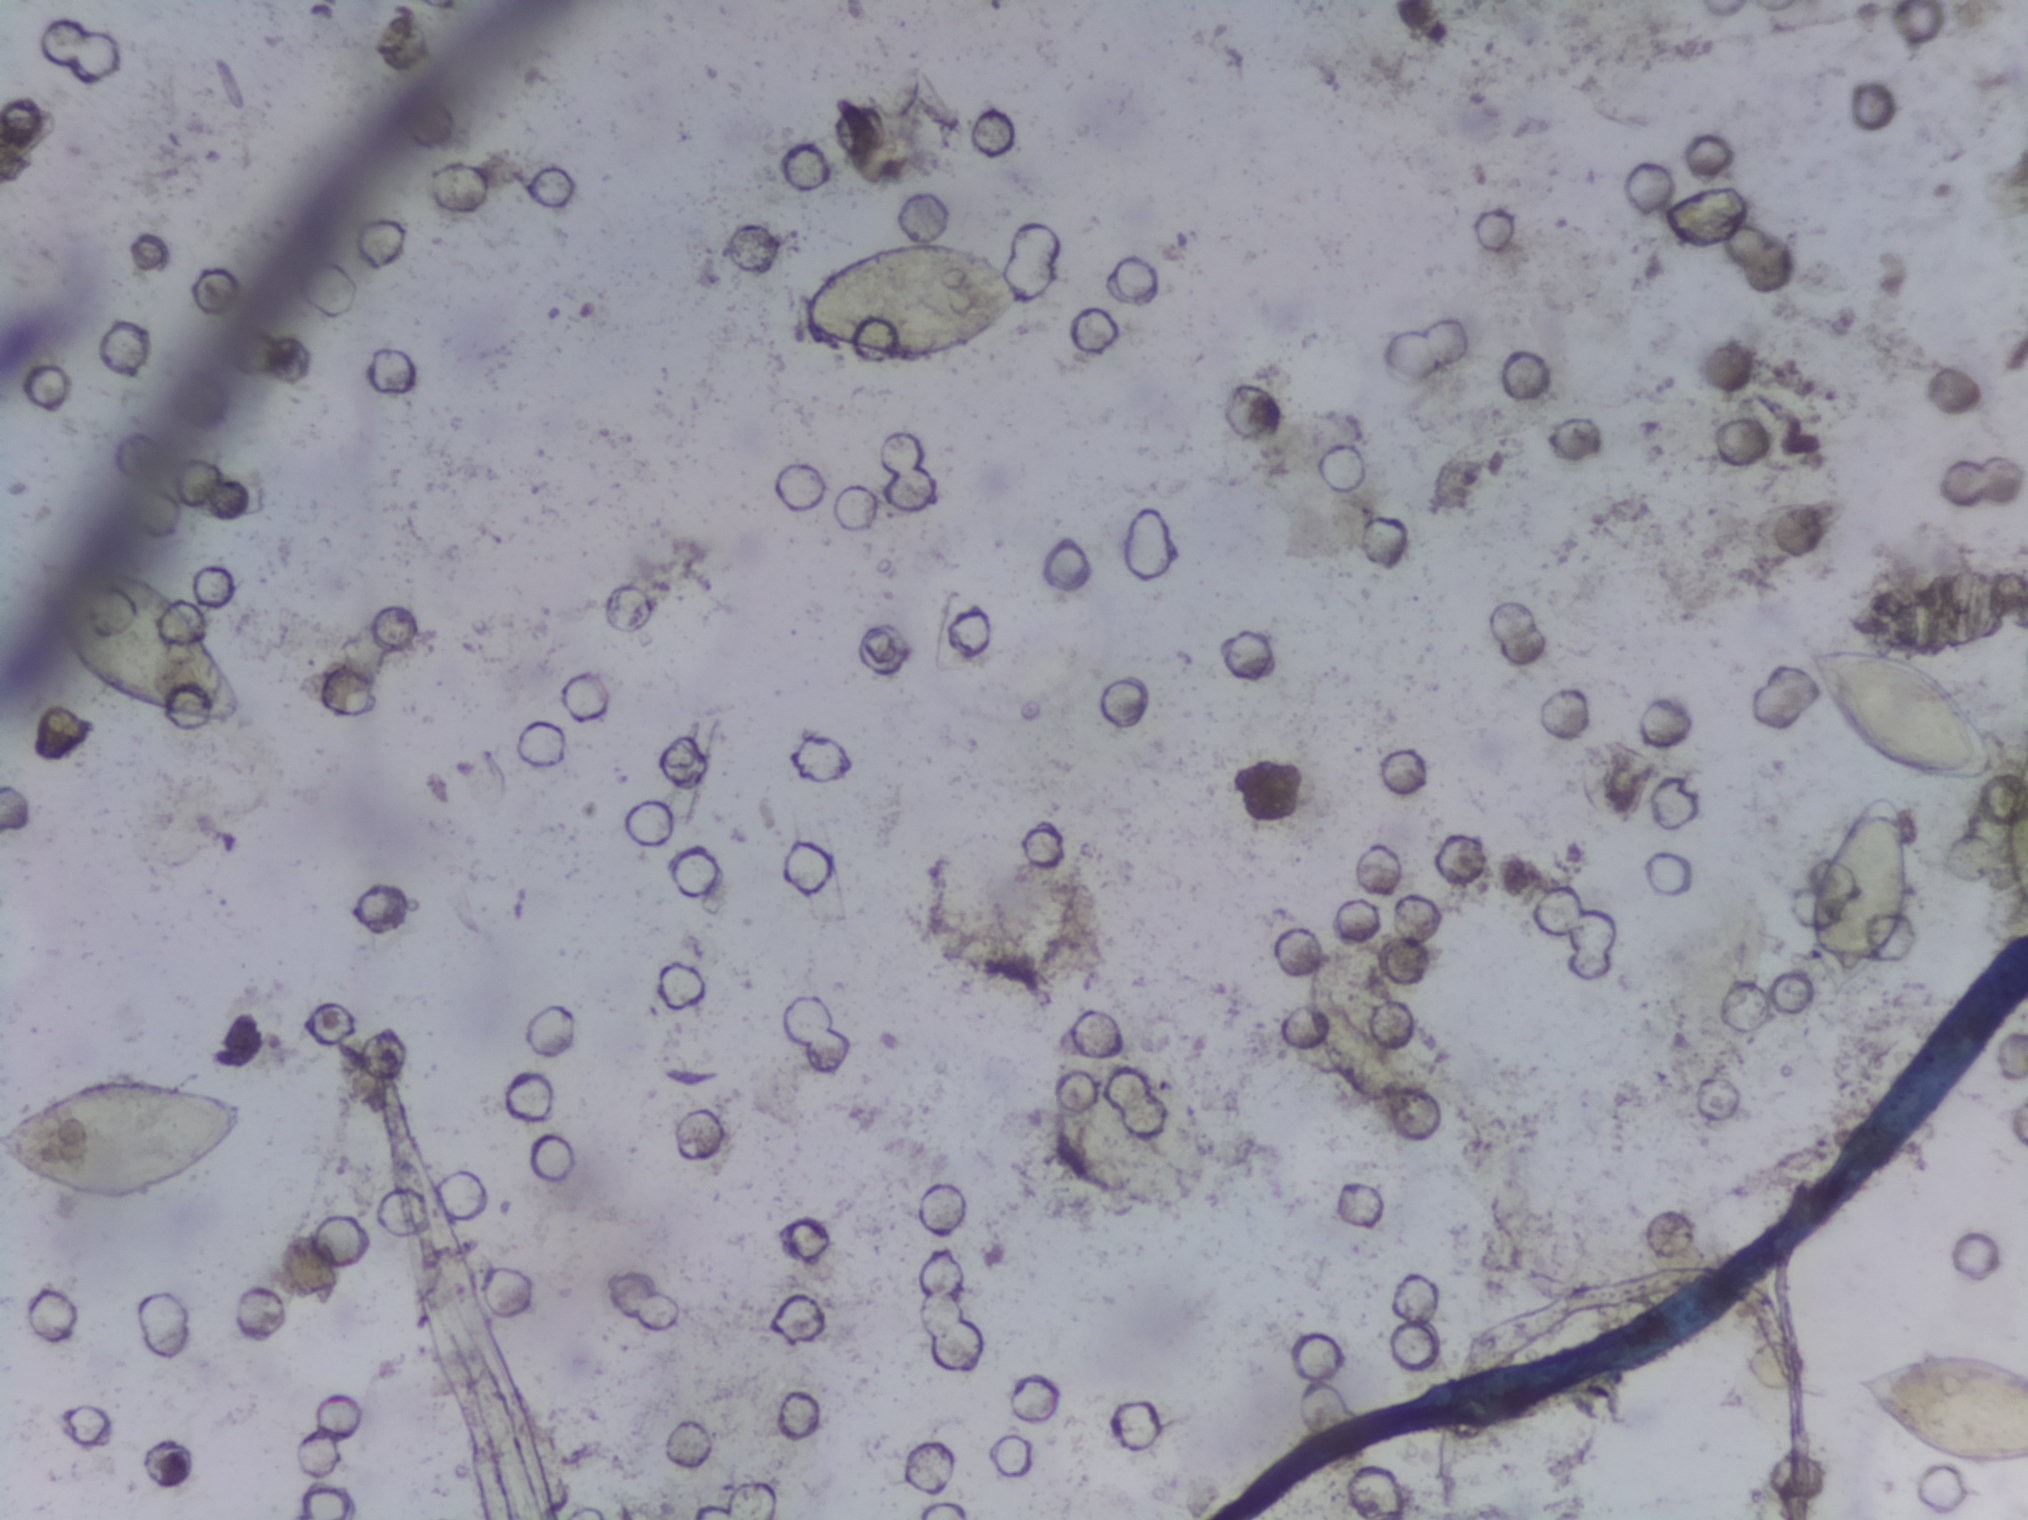
Urine filtration membrane under a 4× objective, photographed by an automated digital microscope.
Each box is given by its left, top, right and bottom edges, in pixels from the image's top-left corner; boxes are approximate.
Six areas of this image are outlined as Schistosoma eggs, from left to right: (left=0, top=1071, right=252, bottom=1201) (reaching the left edge of the frame); (left=27, top=555, right=246, bottom=728); (left=795, top=239, right=1034, bottom=364); (left=1798, top=643, right=2001, bottom=780); (left=1800, top=785, right=1913, bottom=1008); (left=1850, top=1346, right=2027, bottom=1469) (reaching the right edge of the frame). A single outlined area may contain several eggs.